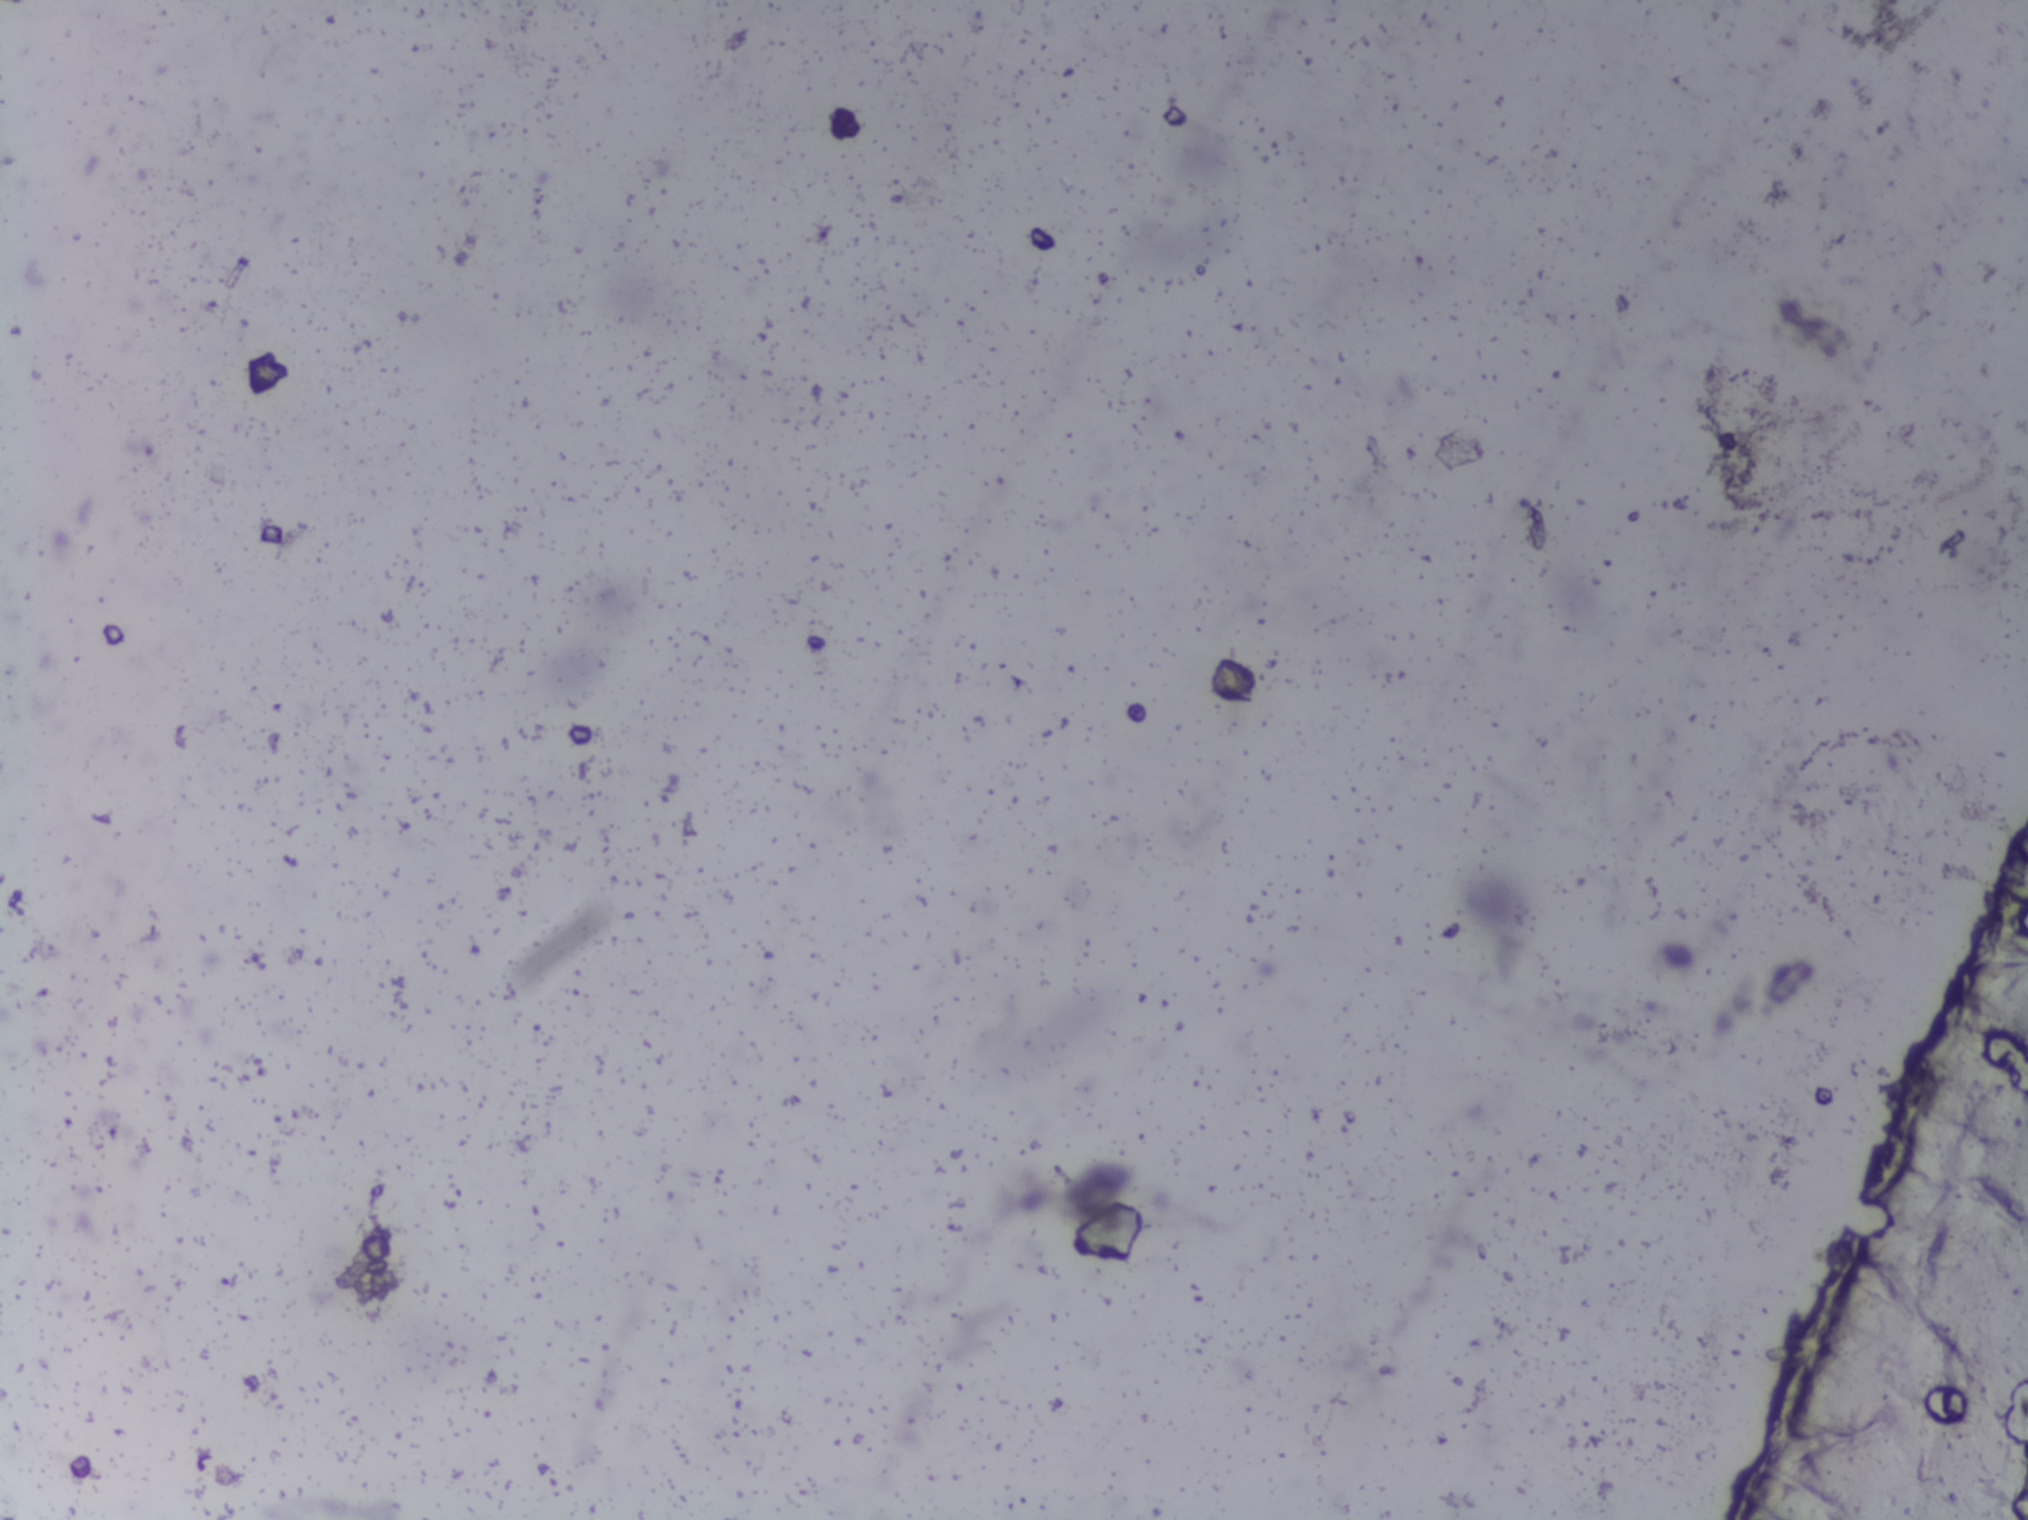
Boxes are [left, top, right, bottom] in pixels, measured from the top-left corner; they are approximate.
The expert annotation marks no Schistosoma egg in this field of view.
Urine filter membrane photographed through a 4× microscope objective.